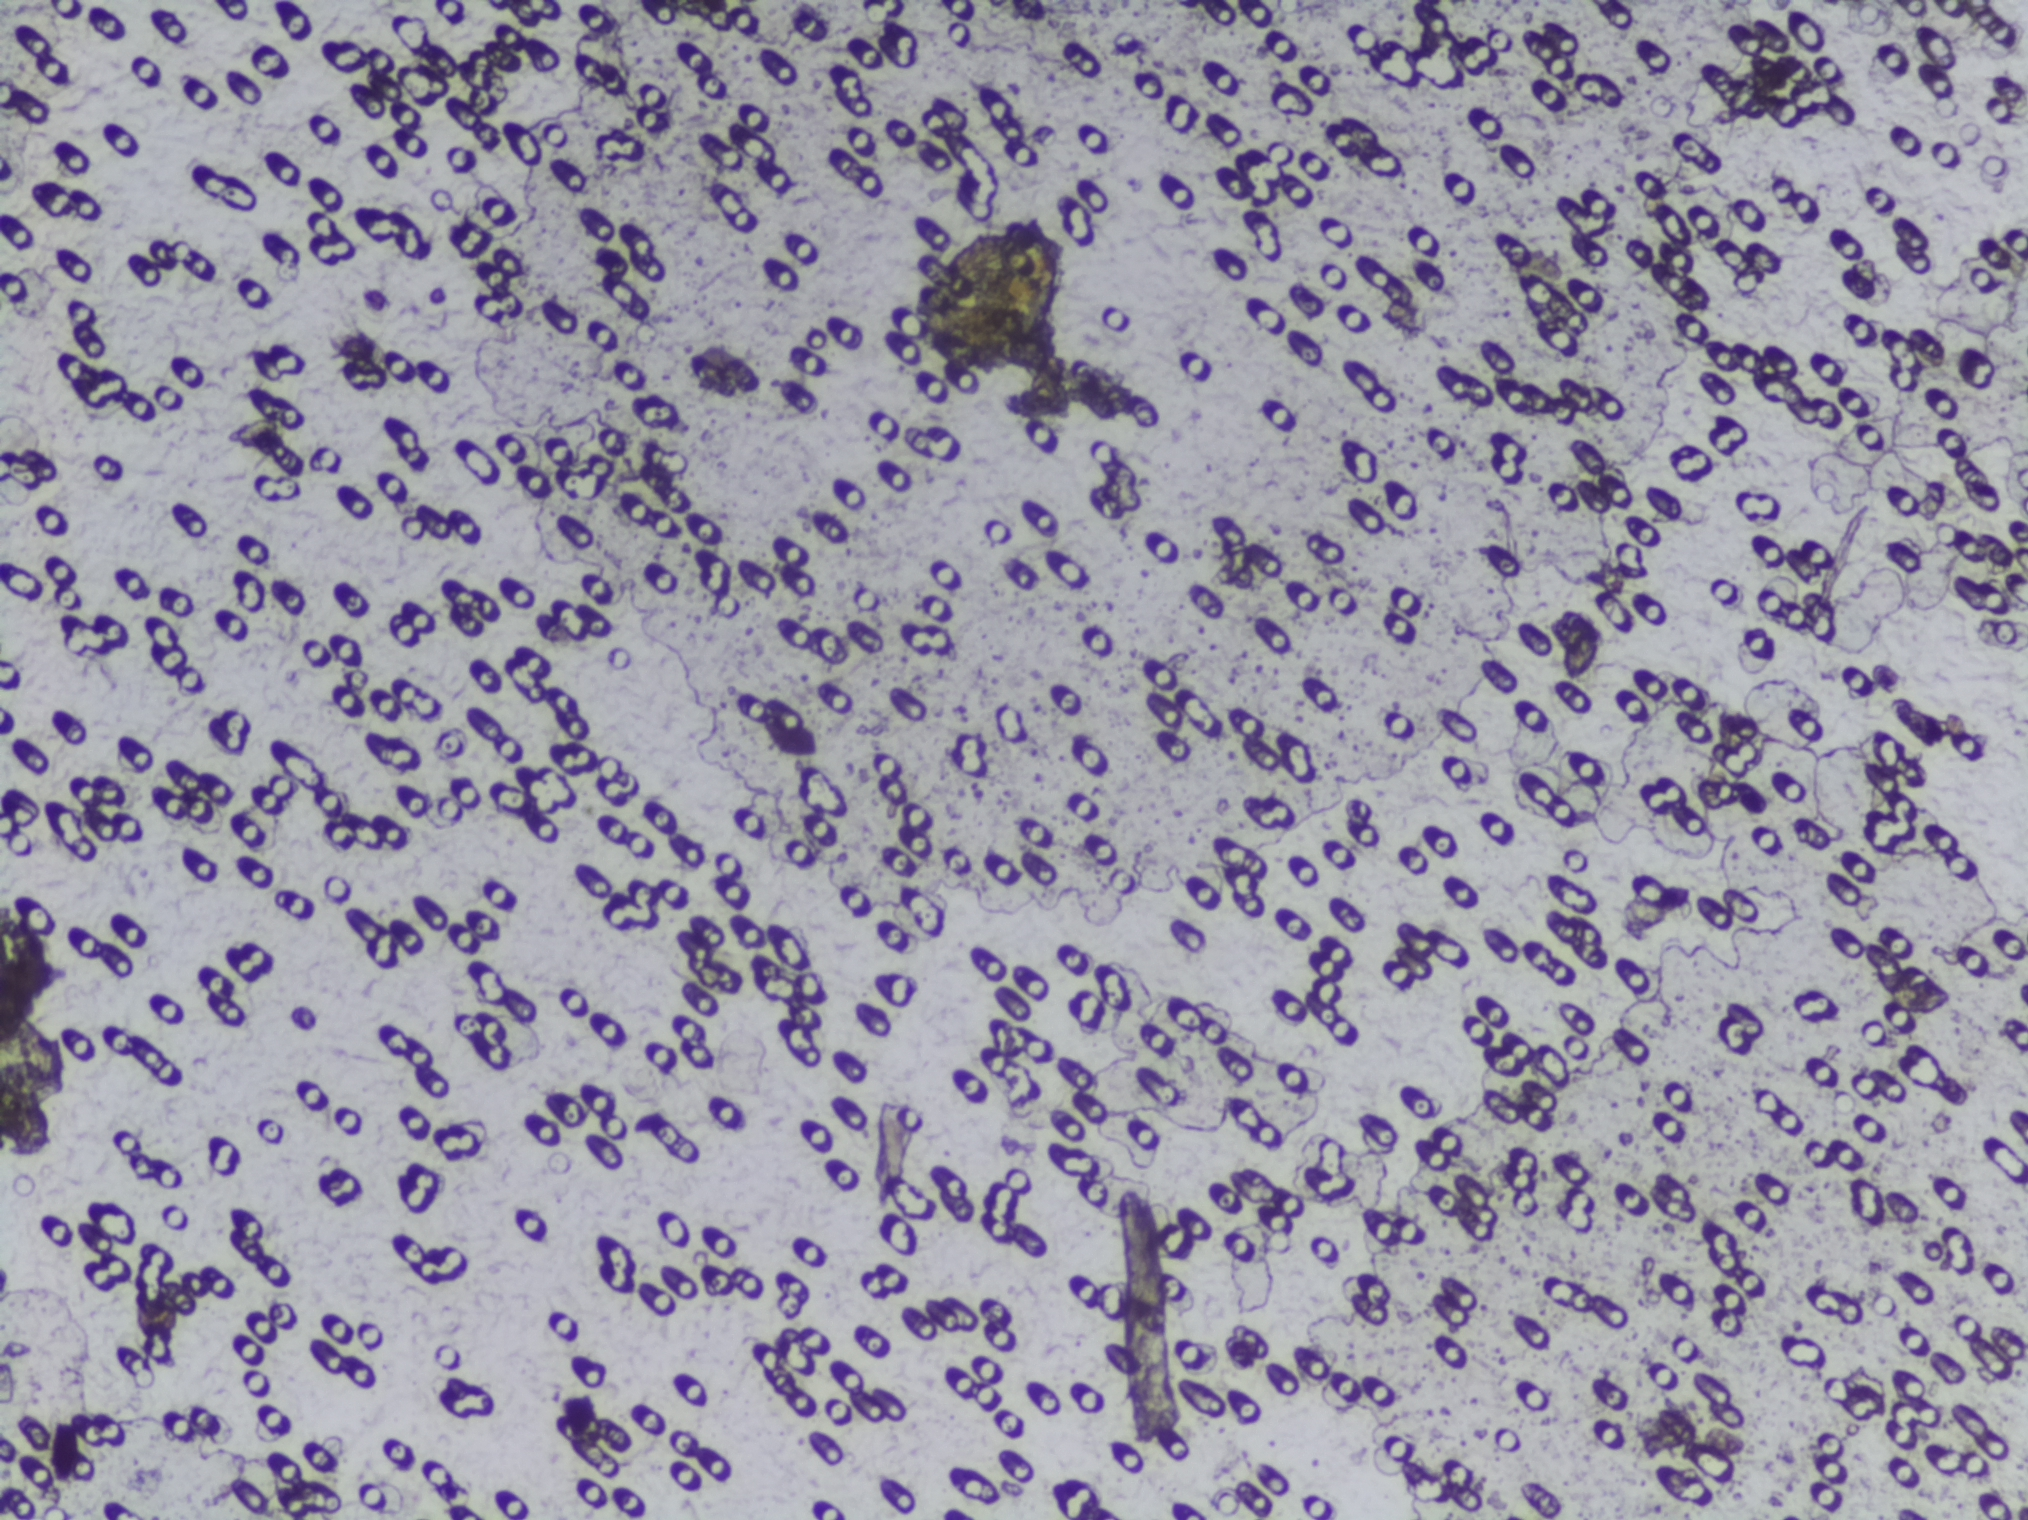
Photomicrograph of a urine filtration membrane, 4× objective.
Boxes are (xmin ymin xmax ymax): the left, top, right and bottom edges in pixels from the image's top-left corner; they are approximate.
The expert annotation outlines no Schistosoma egg in this image.